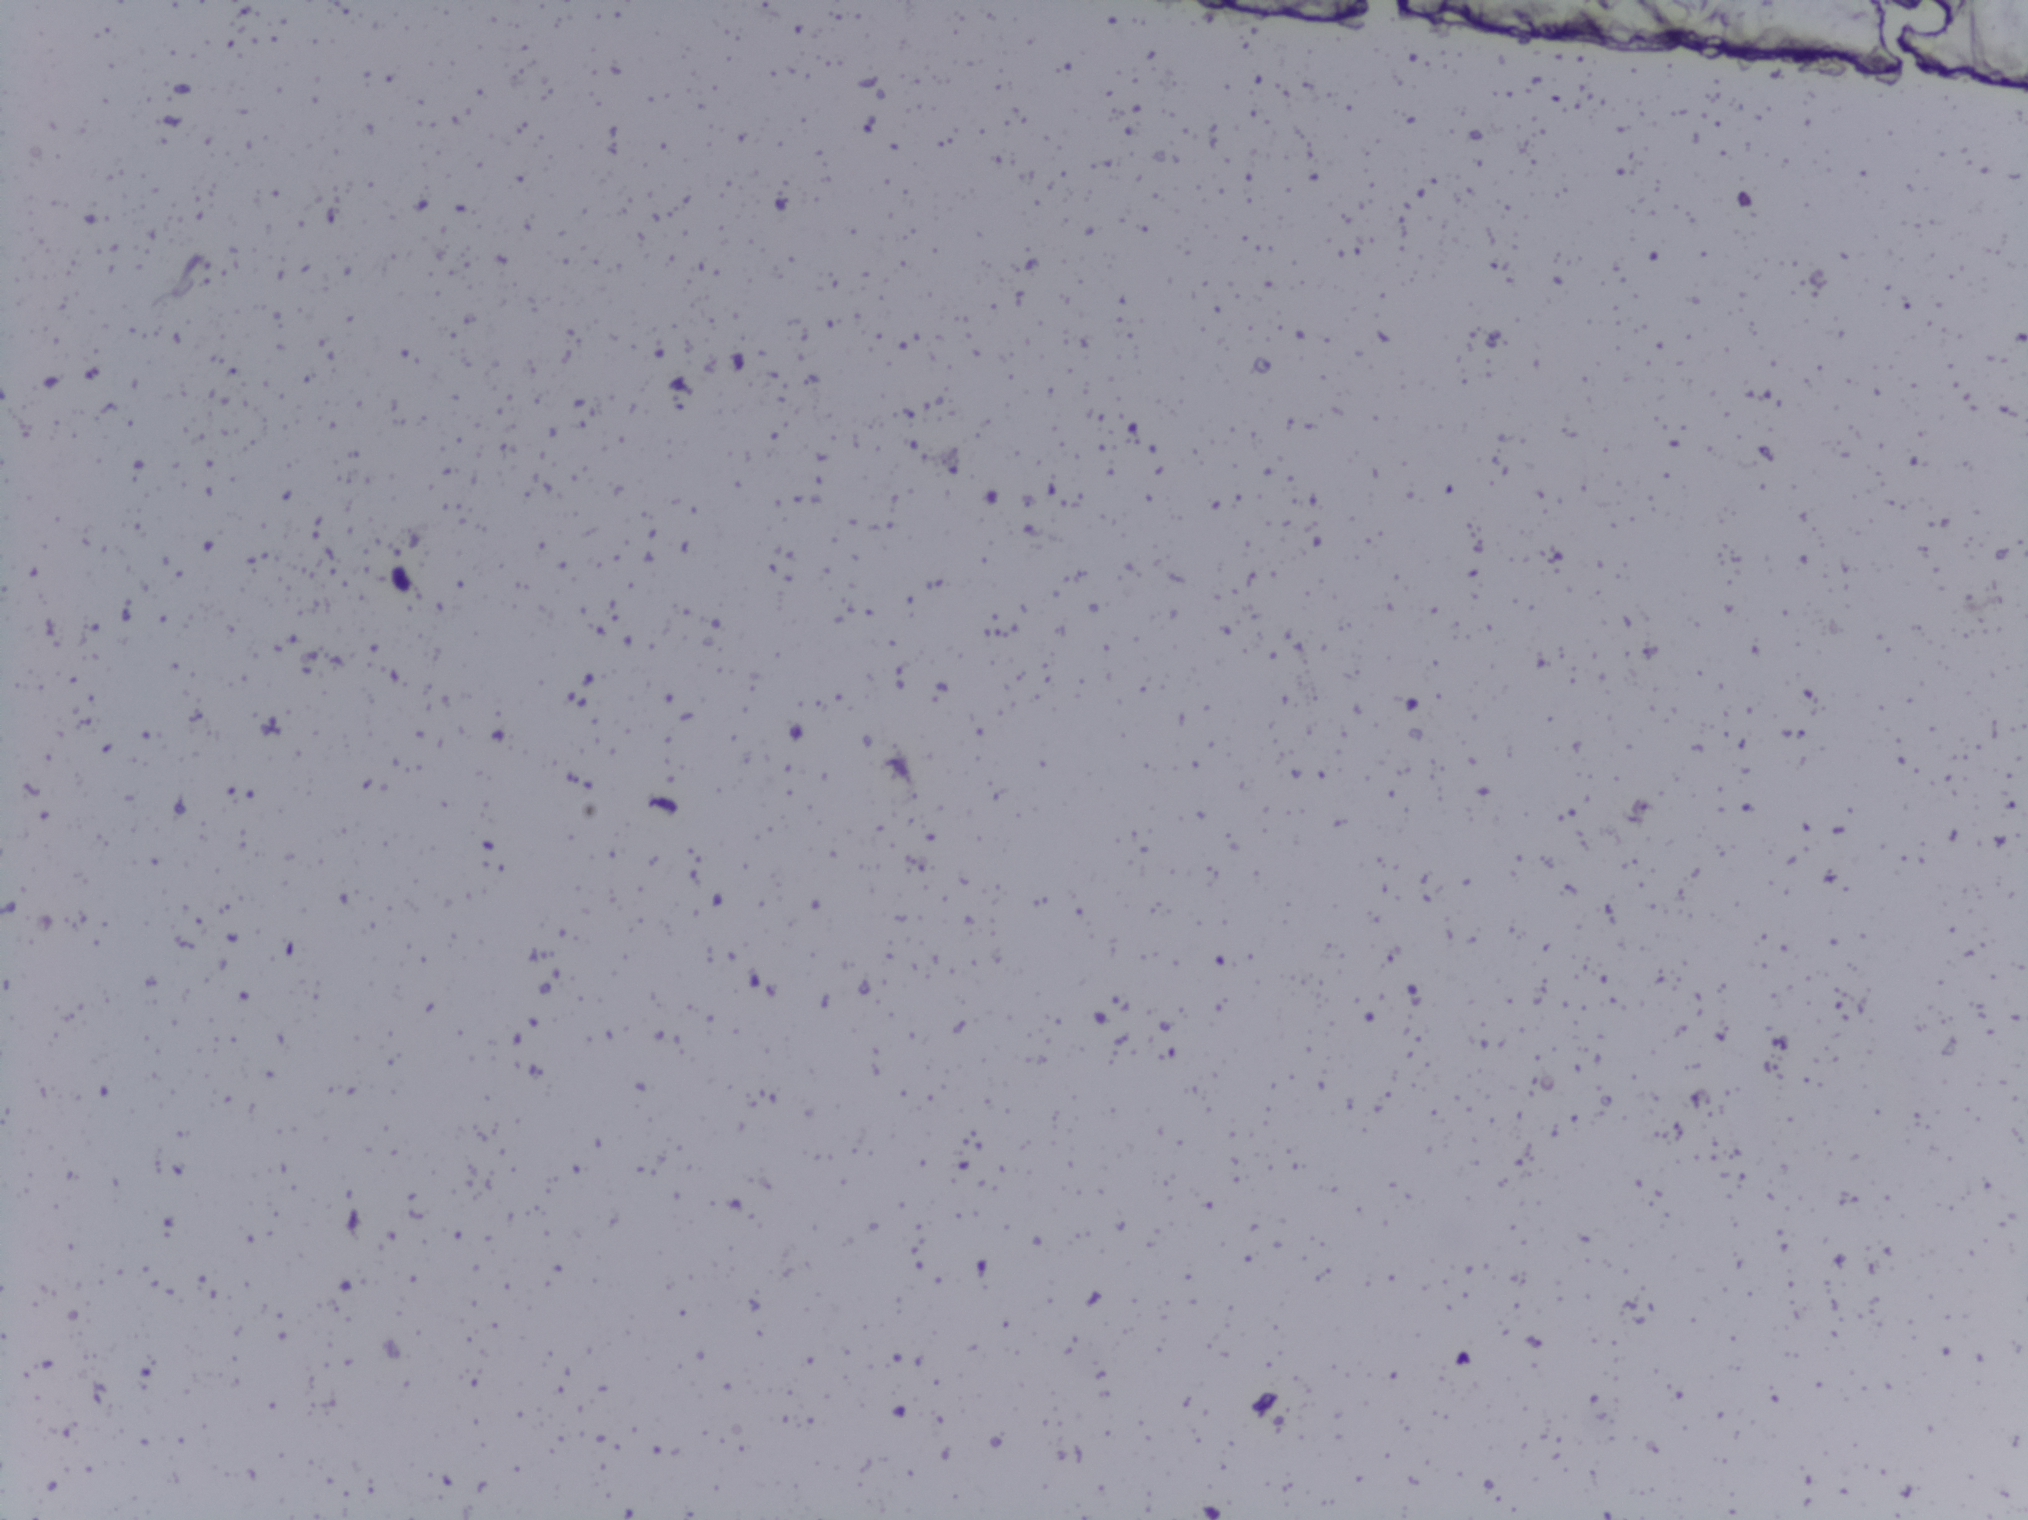
Urine filter membrane photographed through a 4× microscope objective.
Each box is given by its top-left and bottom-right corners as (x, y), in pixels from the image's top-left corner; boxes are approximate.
The expert annotation marks no Schistosoma egg in this field of view.